Photomicrograph of a urine filtration membrane, 4× objective. The image covers about 1.5 × 1.1 mm of the membrane.
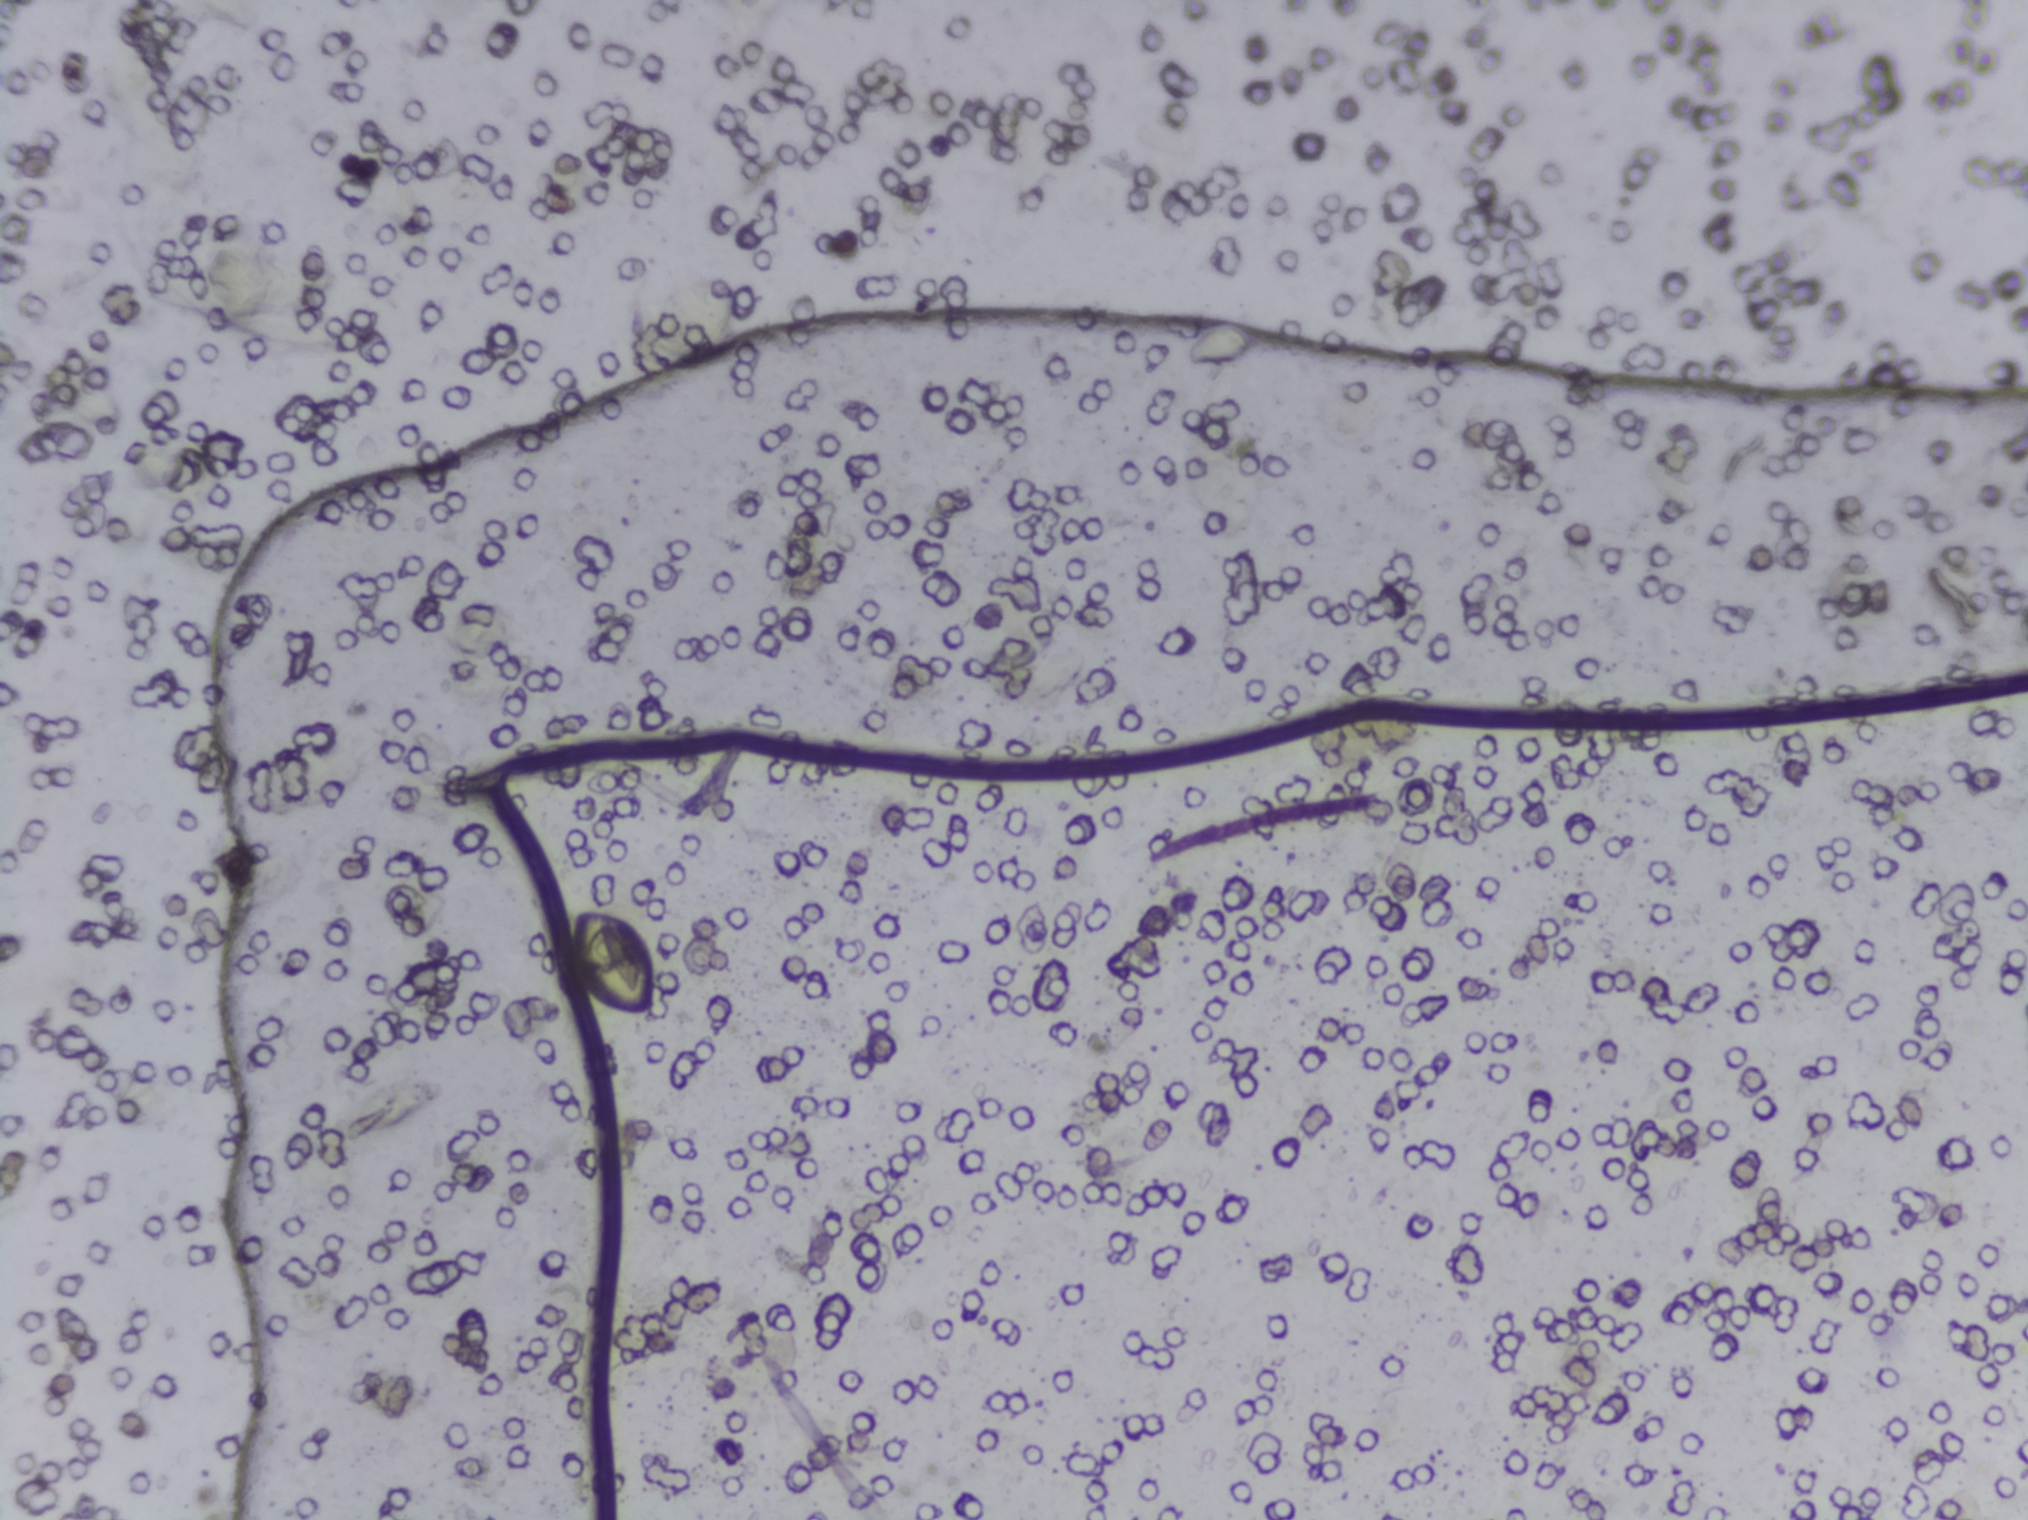
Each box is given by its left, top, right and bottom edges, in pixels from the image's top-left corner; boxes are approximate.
No Schistosoma egg is outlined in this image's expert annotation.